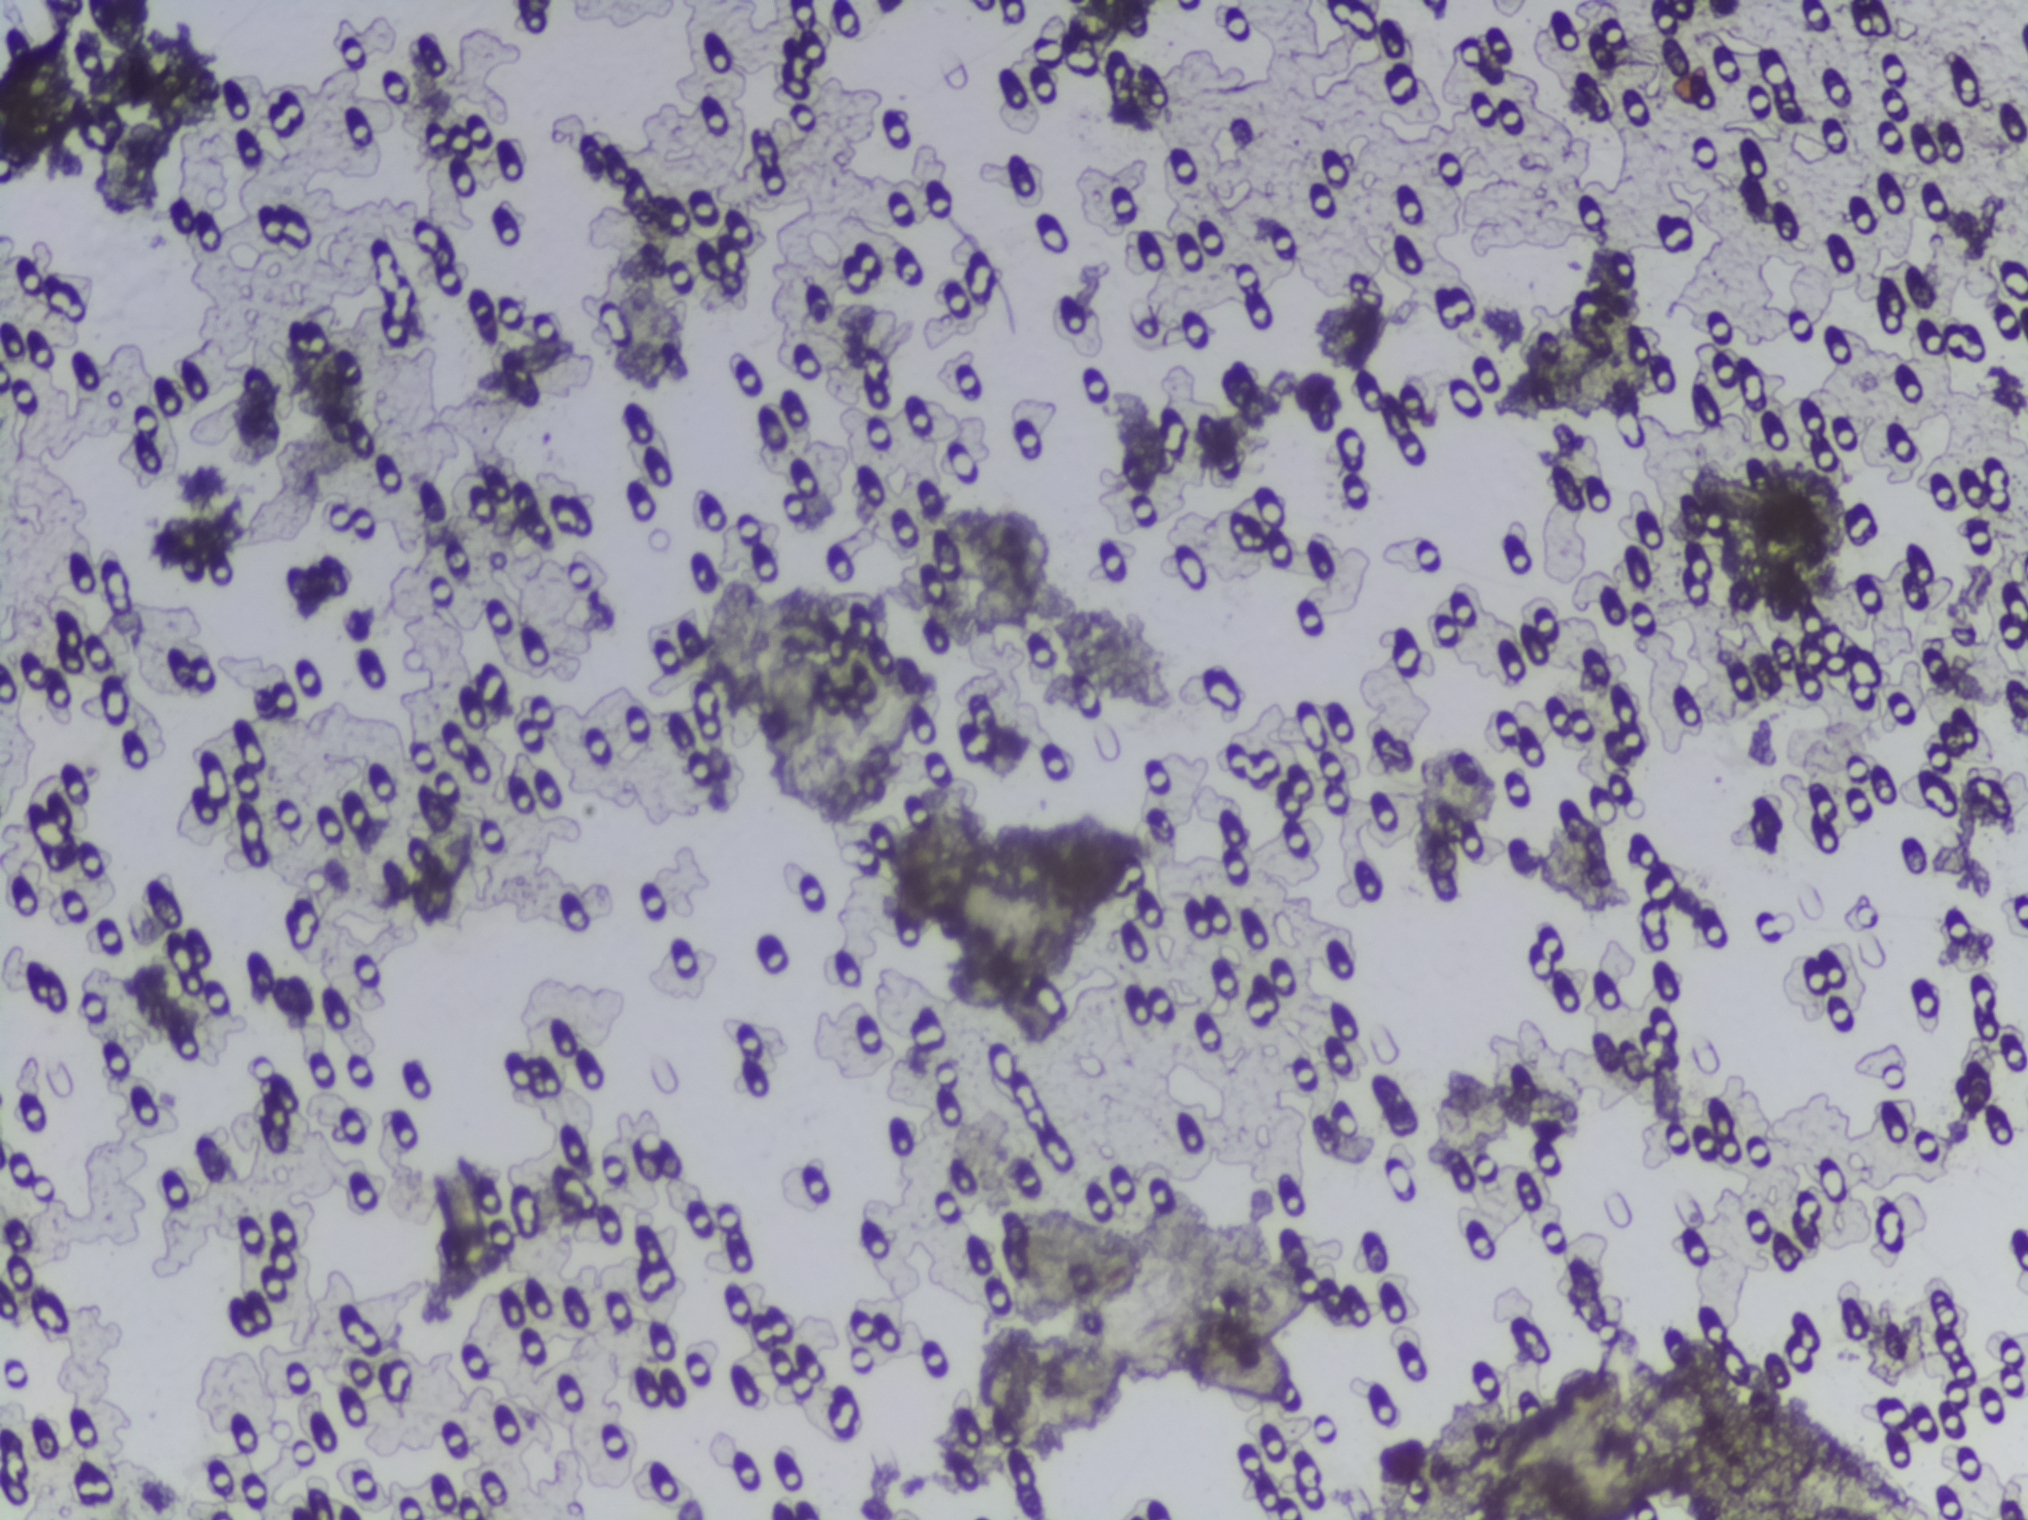
One field of view of a urine filter membrane, 4× objective, 2028 × 1520 pixels.
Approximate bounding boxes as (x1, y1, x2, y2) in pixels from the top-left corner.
Schistosoma eggs: none outlined.